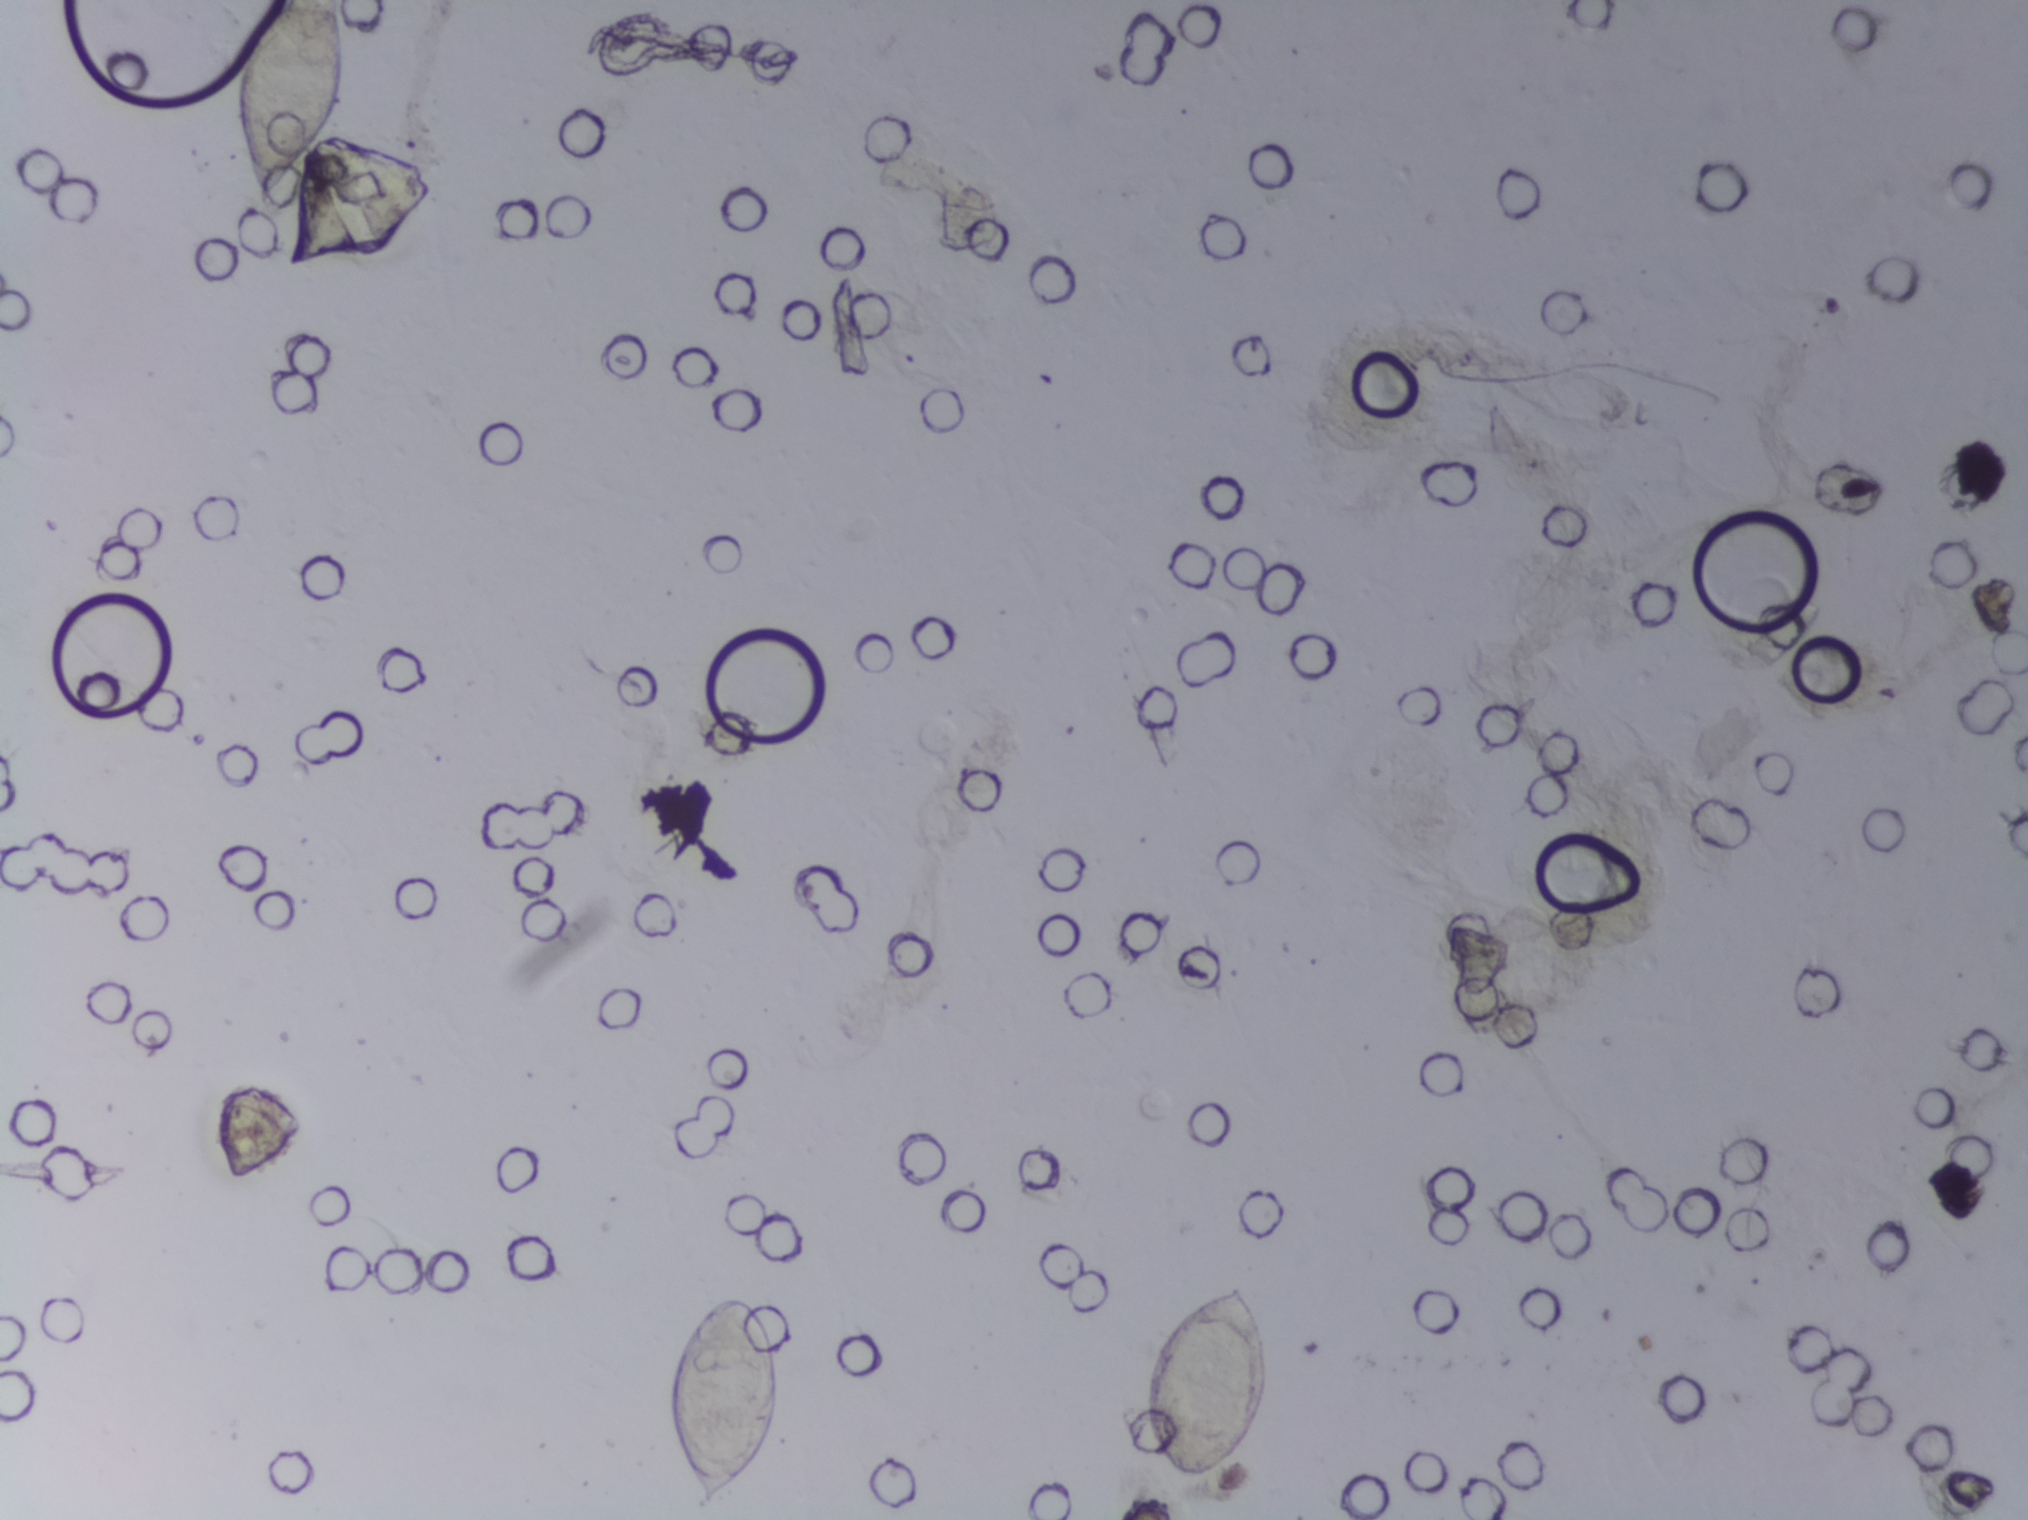
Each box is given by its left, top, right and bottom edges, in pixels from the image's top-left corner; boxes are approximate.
Schistosoma eggs are outlined in three areas of this image, listed from left to right: (left=231, top=0, right=343, bottom=211) (reaching the top edge of the frame); (left=665, top=1293, right=784, bottom=1519) (reaching the bottom edge of the frame); (left=1140, top=1277, right=1273, bottom=1488). About 1.9% of the image's pixels are marked (the marked pixels themselves, not the boxes around them). Eggs that touch can end up inside the same outlined area.
Photograph from an automated digital microscope: urine filter membrane, 4× objective. The image covers about 1.5 × 1.1 mm of the membrane.